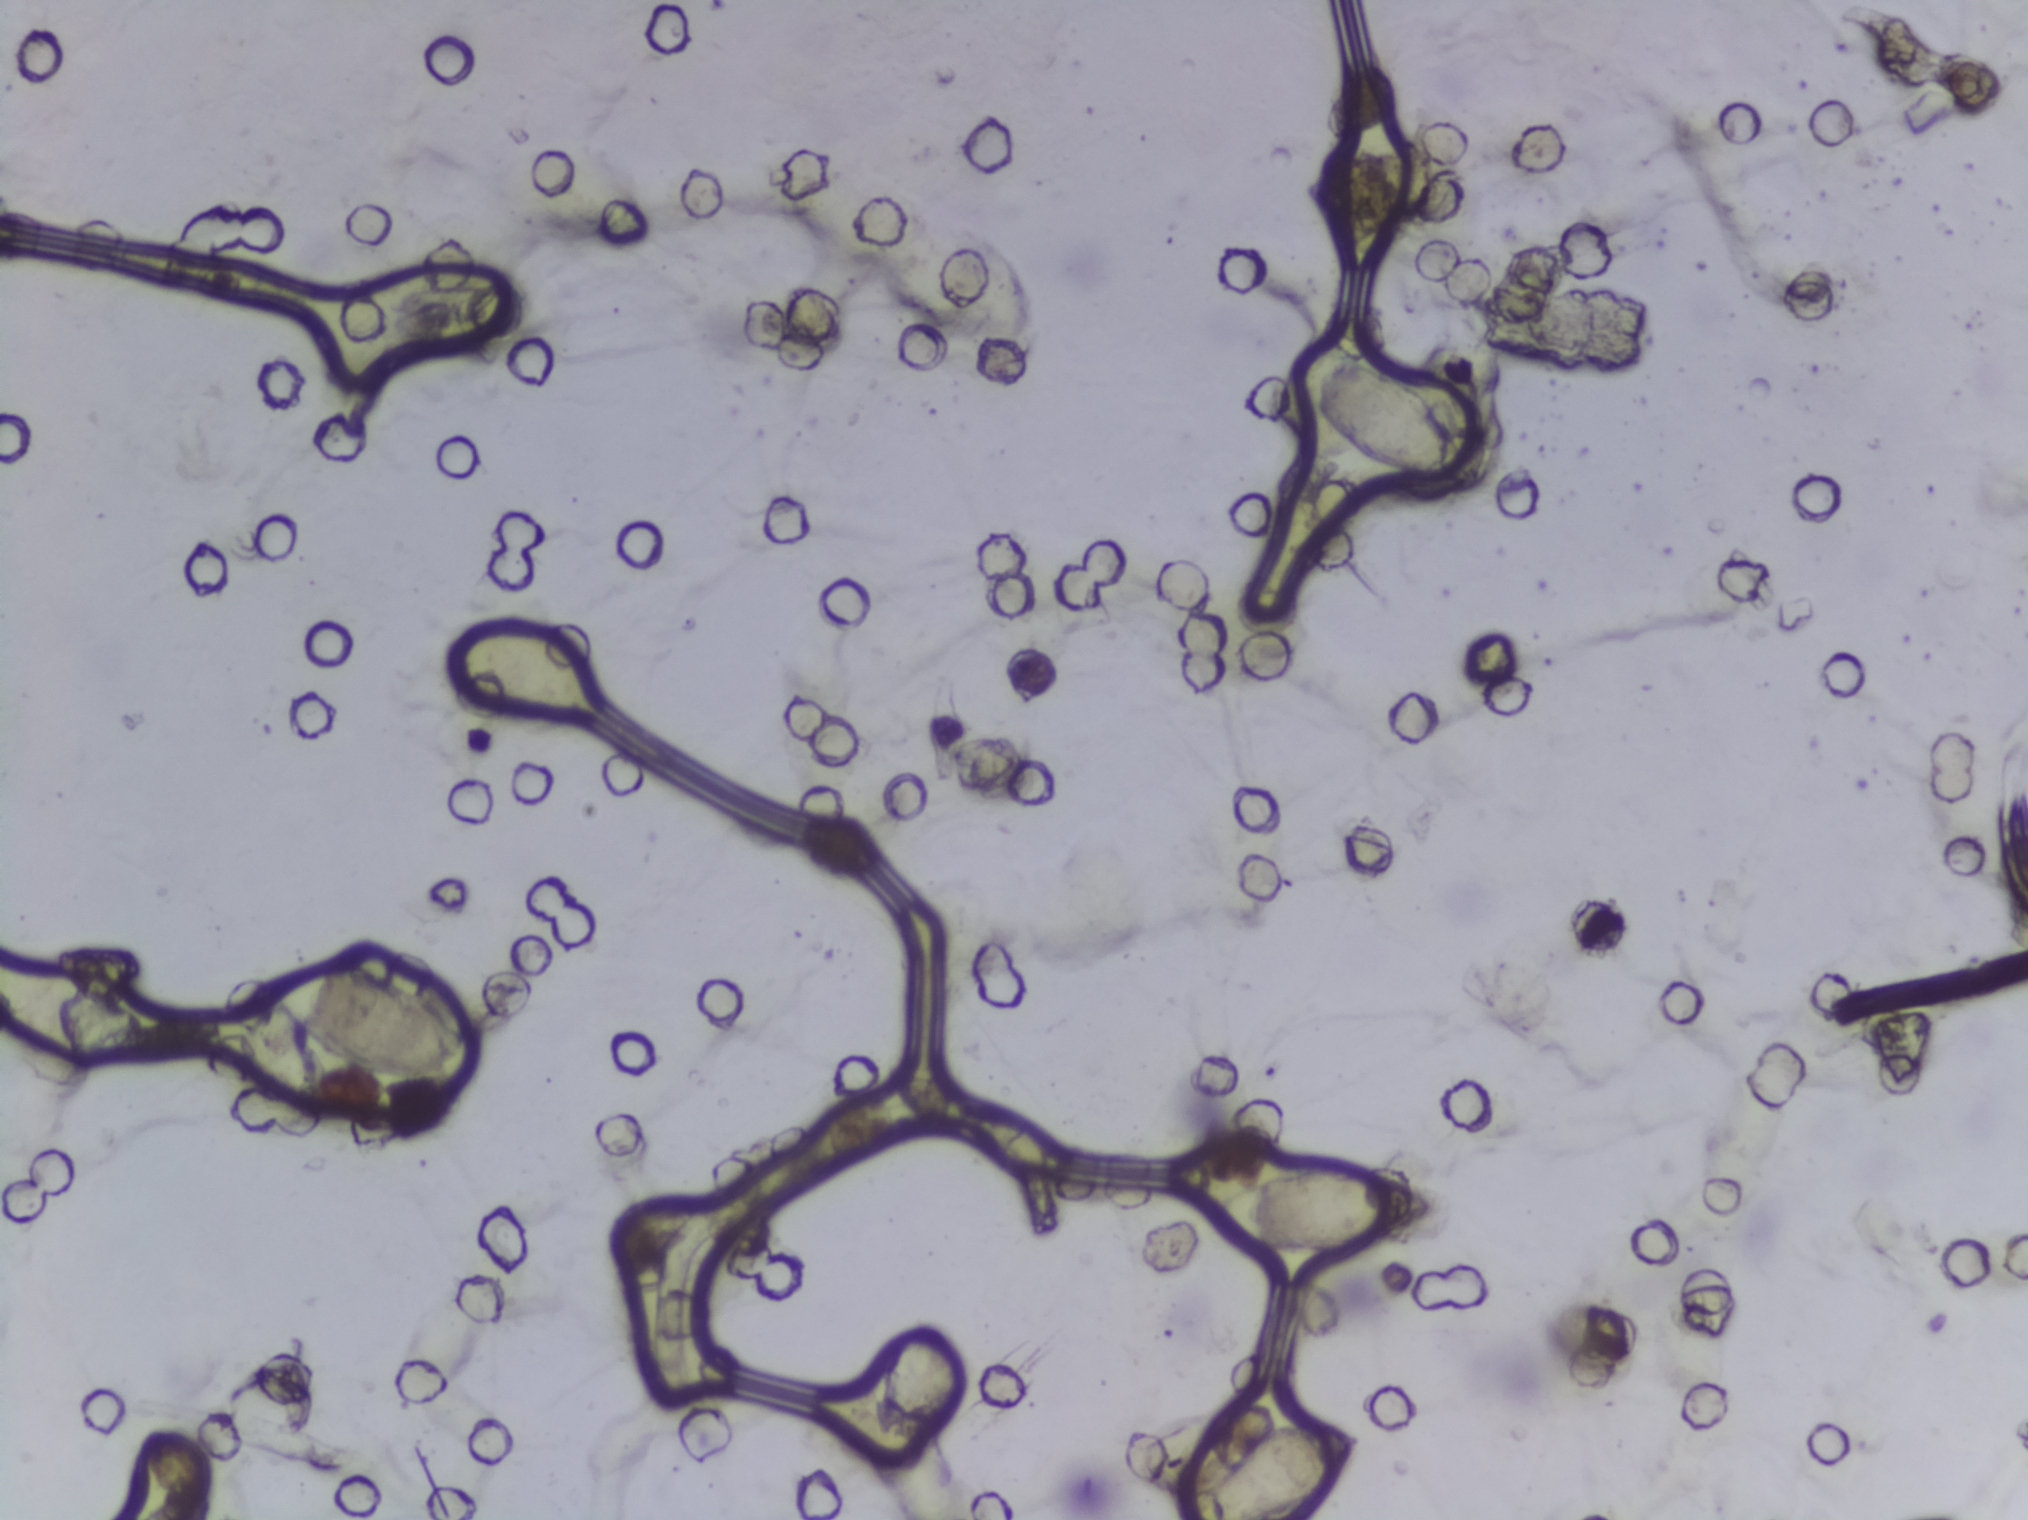
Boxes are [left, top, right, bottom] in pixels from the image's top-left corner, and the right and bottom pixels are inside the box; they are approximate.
{"schistosoma_egg_areas_xyxy_px": [[268, 964, 483, 1084], [1185, 1421, 1365, 1519], [1213, 1167, 1427, 1254], [1287, 347, 1476, 486]]} Area 2 reaches the bottom edge of the frame.
Eggs that touch can end up inside the same outlined area.
Photograph from an automated digital microscope: urine filter membrane, 4× objective.